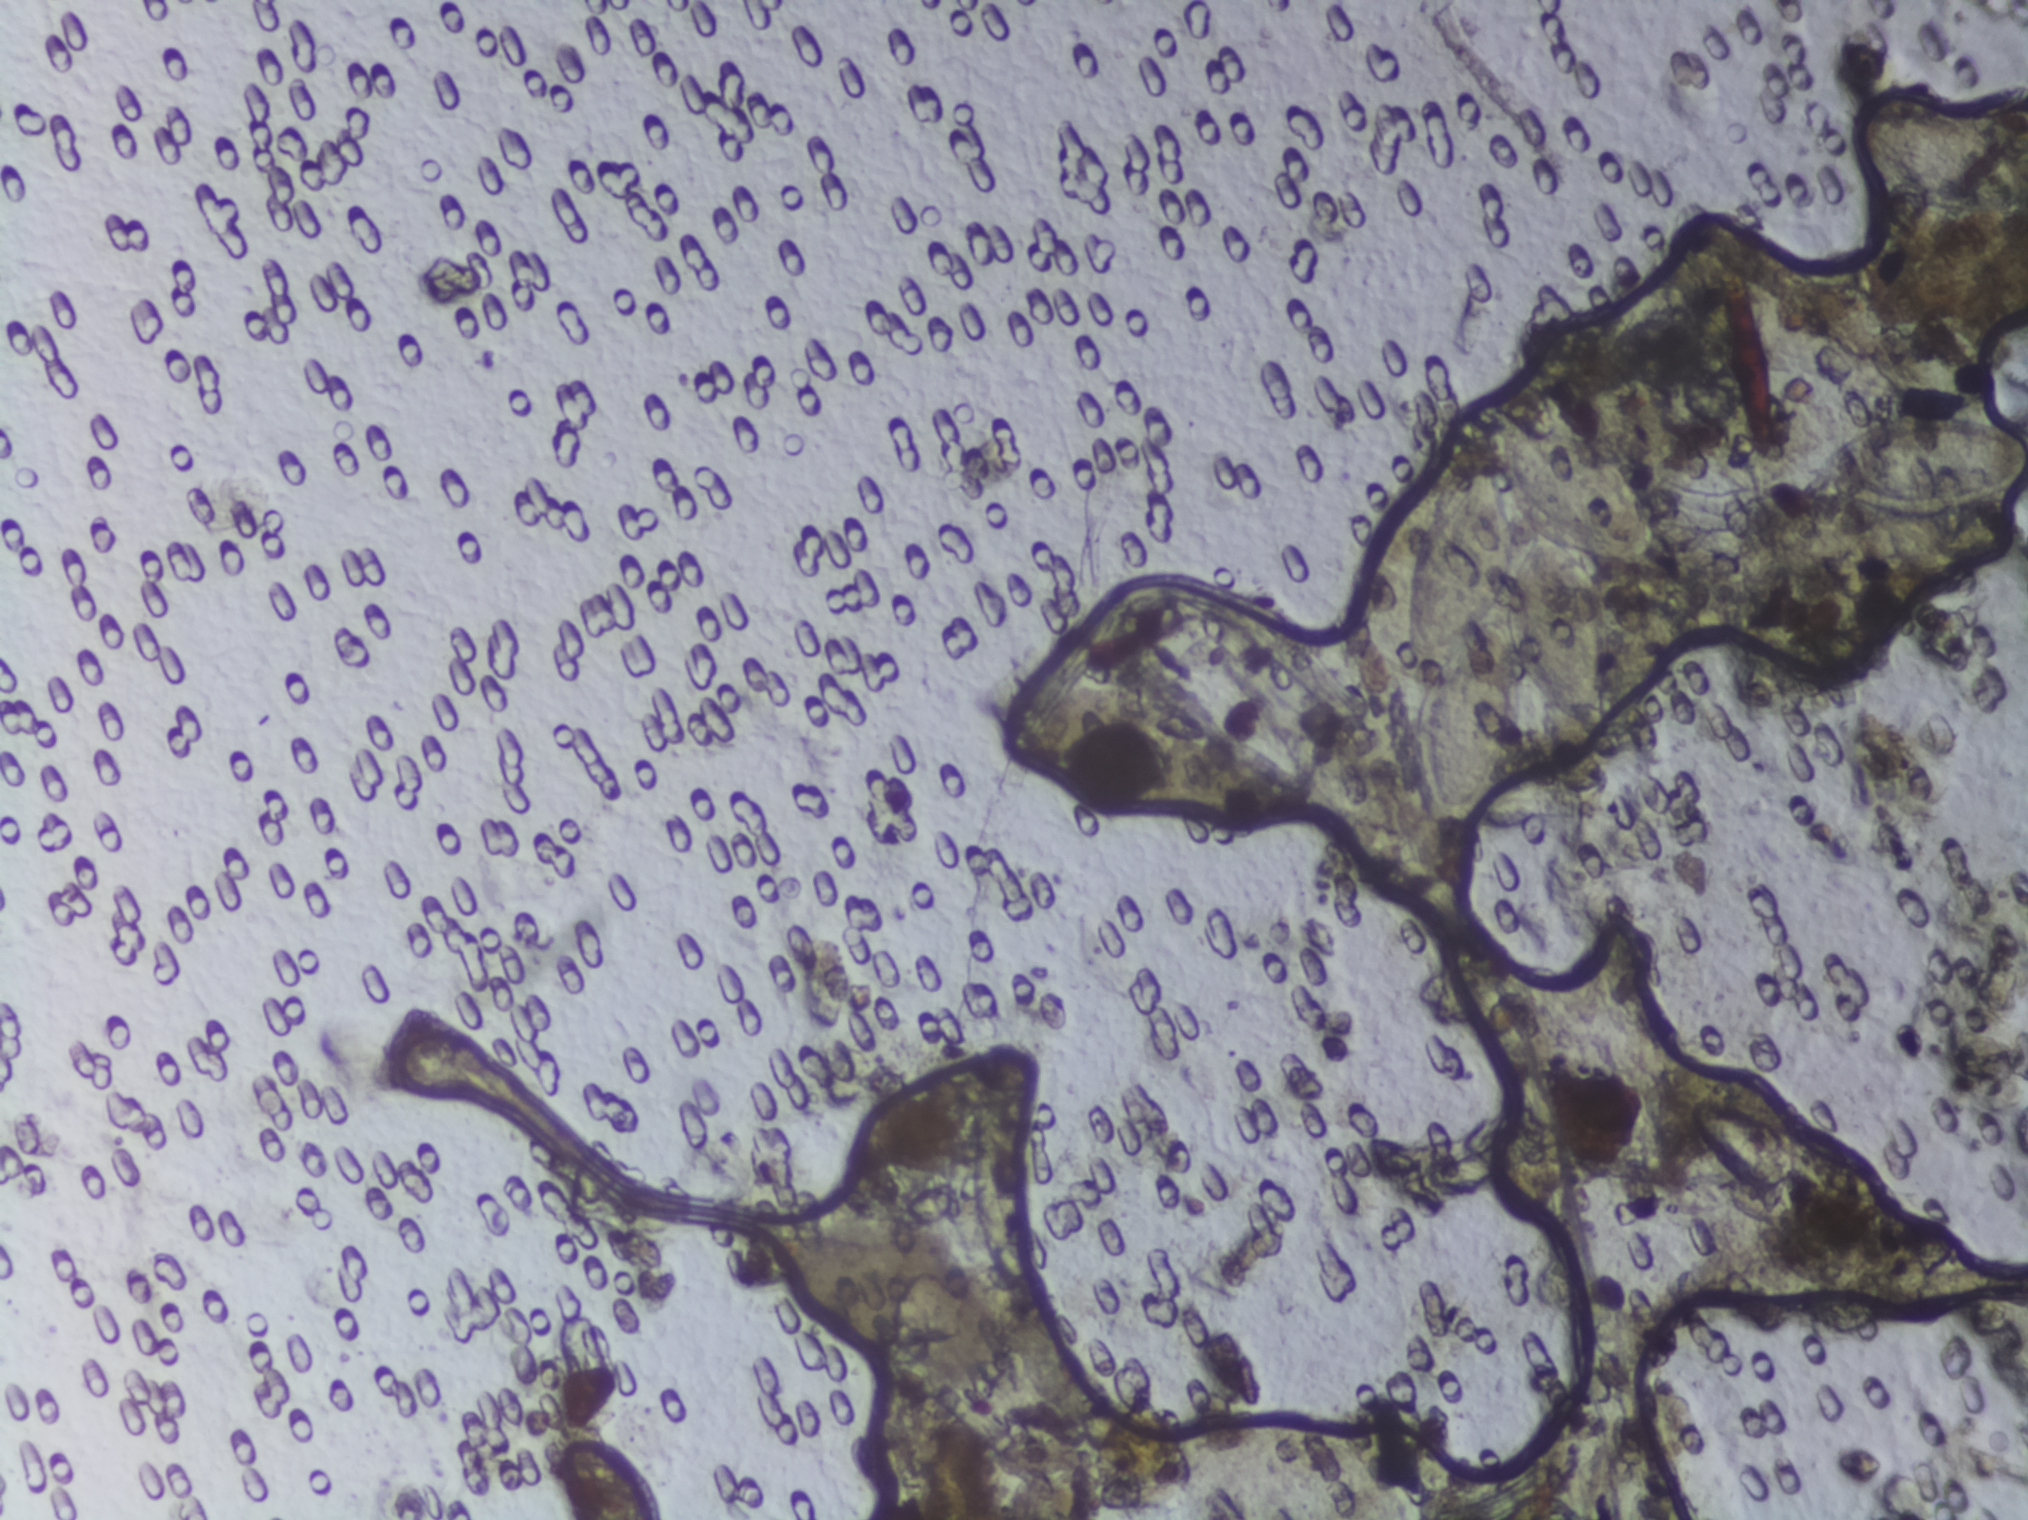
Photograph from an automated digital microscope: urine filter membrane, 4× objective.
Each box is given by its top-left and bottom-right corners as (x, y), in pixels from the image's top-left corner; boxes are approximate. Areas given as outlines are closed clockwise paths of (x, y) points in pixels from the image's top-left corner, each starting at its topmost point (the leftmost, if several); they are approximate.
The expert annotation outlines Schistosoma eggs in six areas, left to right: box top-left (566, 1442), bottom-right (655, 1519) (reaching the bottom edge of the frame); box top-left (1005, 687), bottom-right (1161, 762); outline (1519, 406), (1578, 425), (1612, 458), (1649, 505), (1655, 548), (1643, 564), (1594, 560), (1606, 584), (1604, 729), (1593, 734), (1571, 720), (1522, 664), (1526, 693), (1515, 756), (1479, 813), (1452, 820), (1432, 811), (1421, 792), (1420, 702), (1433, 678), (1419, 676), (1400, 645), (1404, 577), (1409, 553), (1462, 451), (1480, 436), (1496, 465), (1494, 422), (1503, 408) (eggs clustered together); box top-left (1692, 1100), bottom-right (1828, 1209); box top-left (1728, 333), bottom-right (2027, 580) (reaching the right edge of the frame); box top-left (1839, 86), bottom-right (2026, 219). About 4.7% of the image's pixels are marked (the marked pixels themselves, not the boxes and the outline around them). An outlined area can hold more than one egg.